Urine filtration membrane under a 4× objective, photographed by an automated digital microscope.
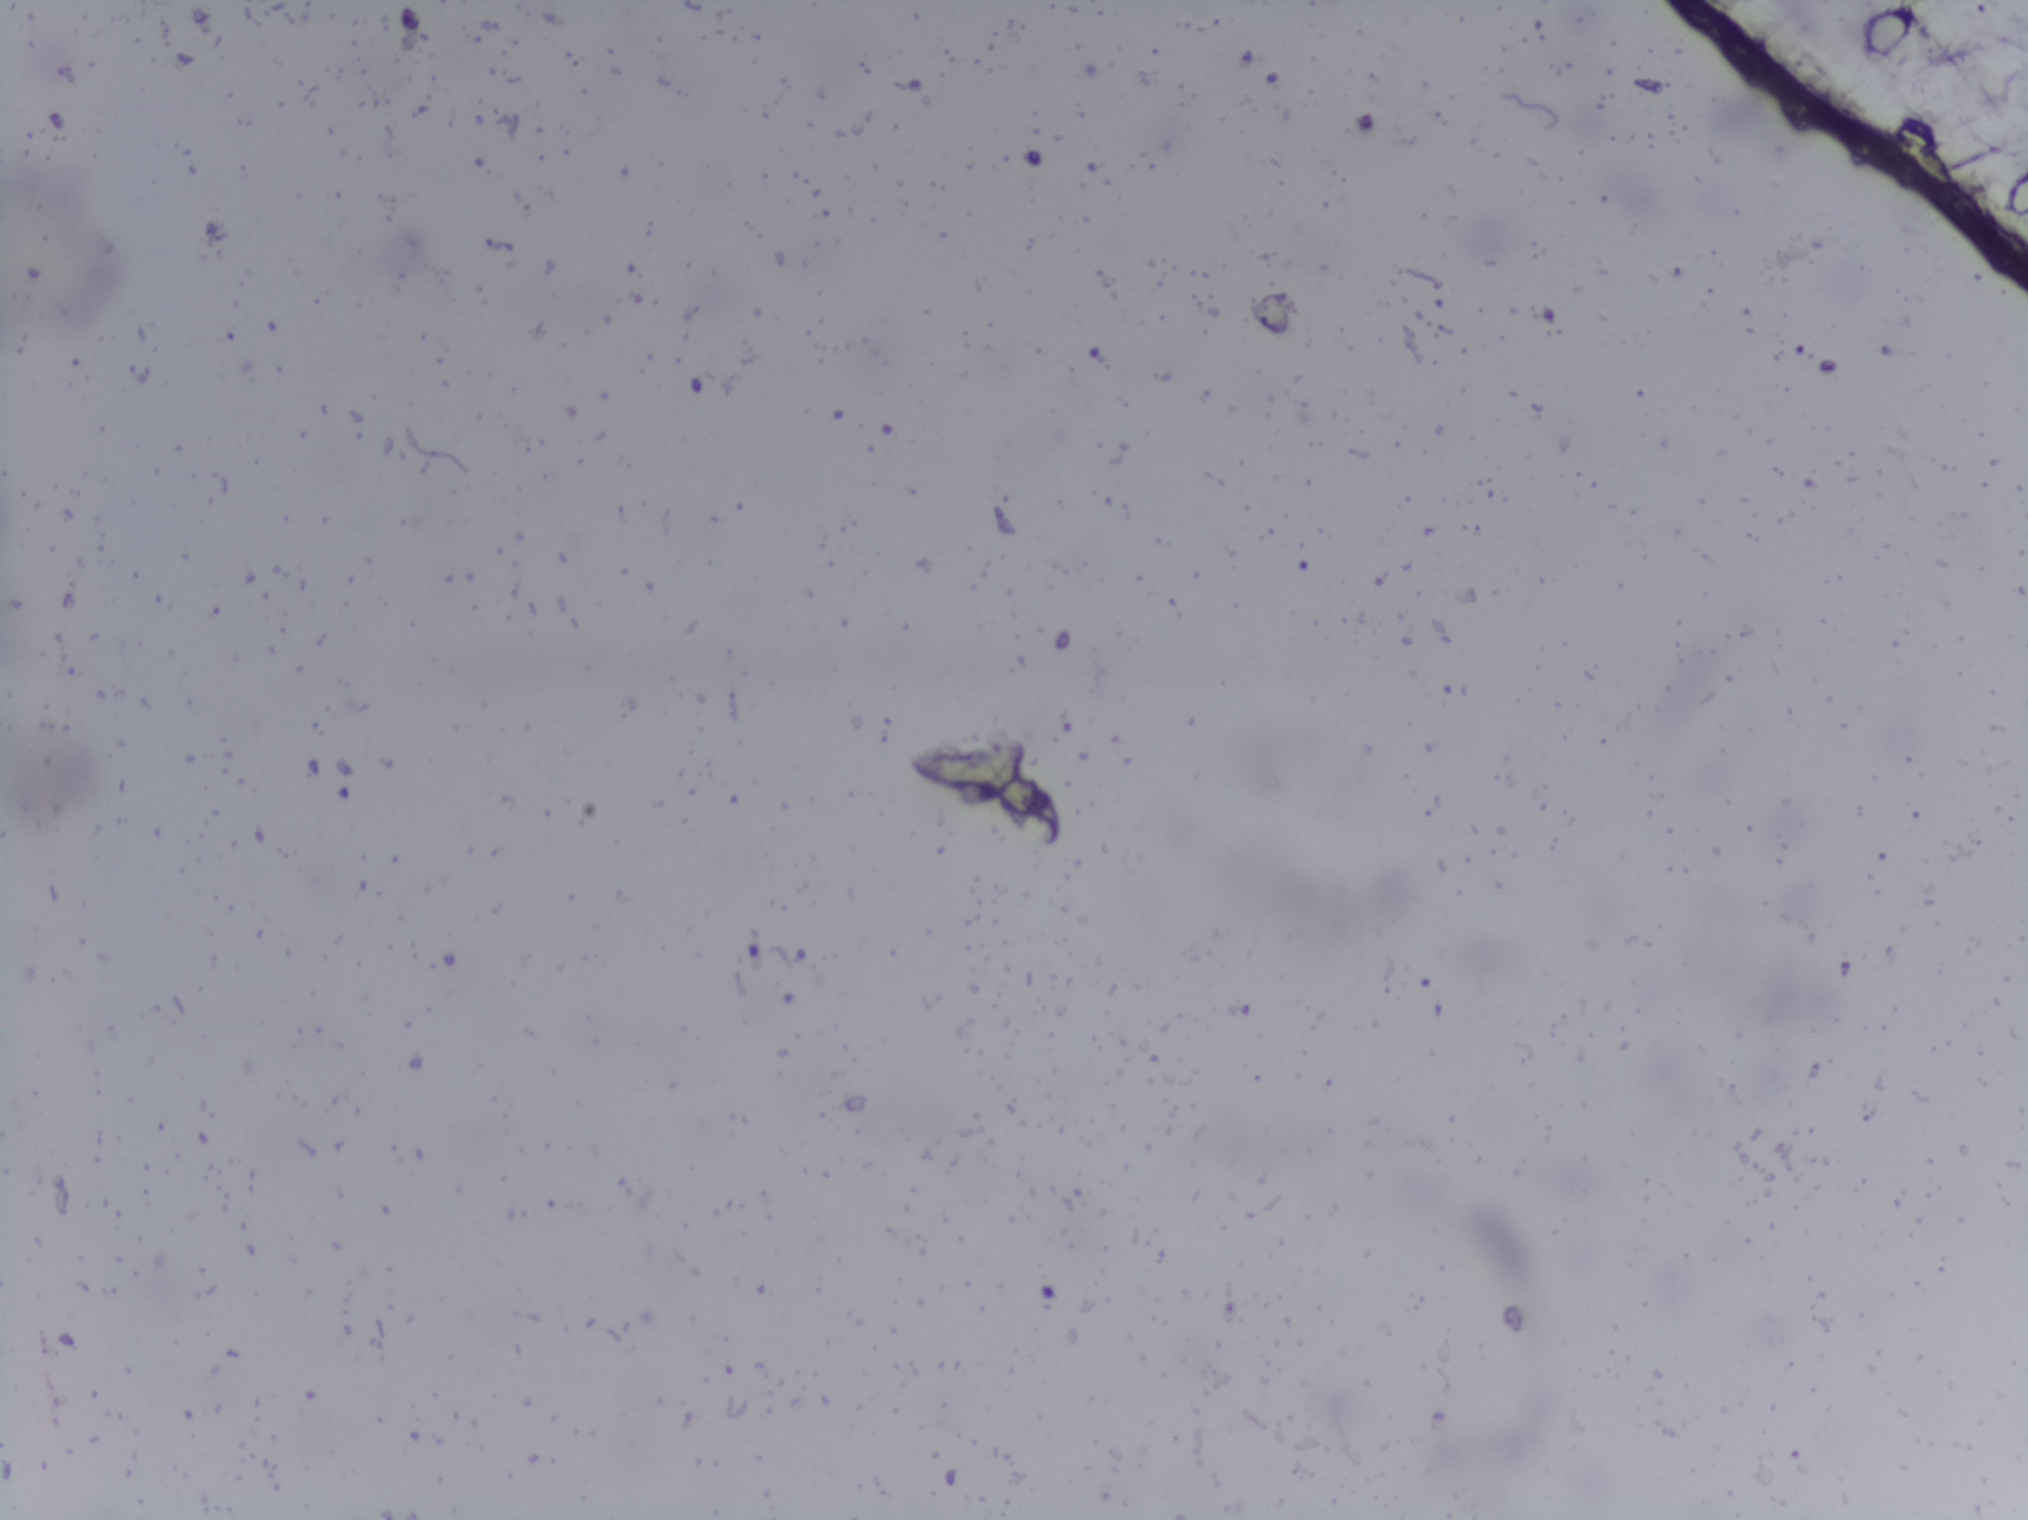
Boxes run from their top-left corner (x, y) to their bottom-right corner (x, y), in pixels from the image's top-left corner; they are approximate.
The expert annotation marks no Schistosoma egg in this field of view.